Urine filtration membrane under a 4× objective, photographed by an automated digital microscope.
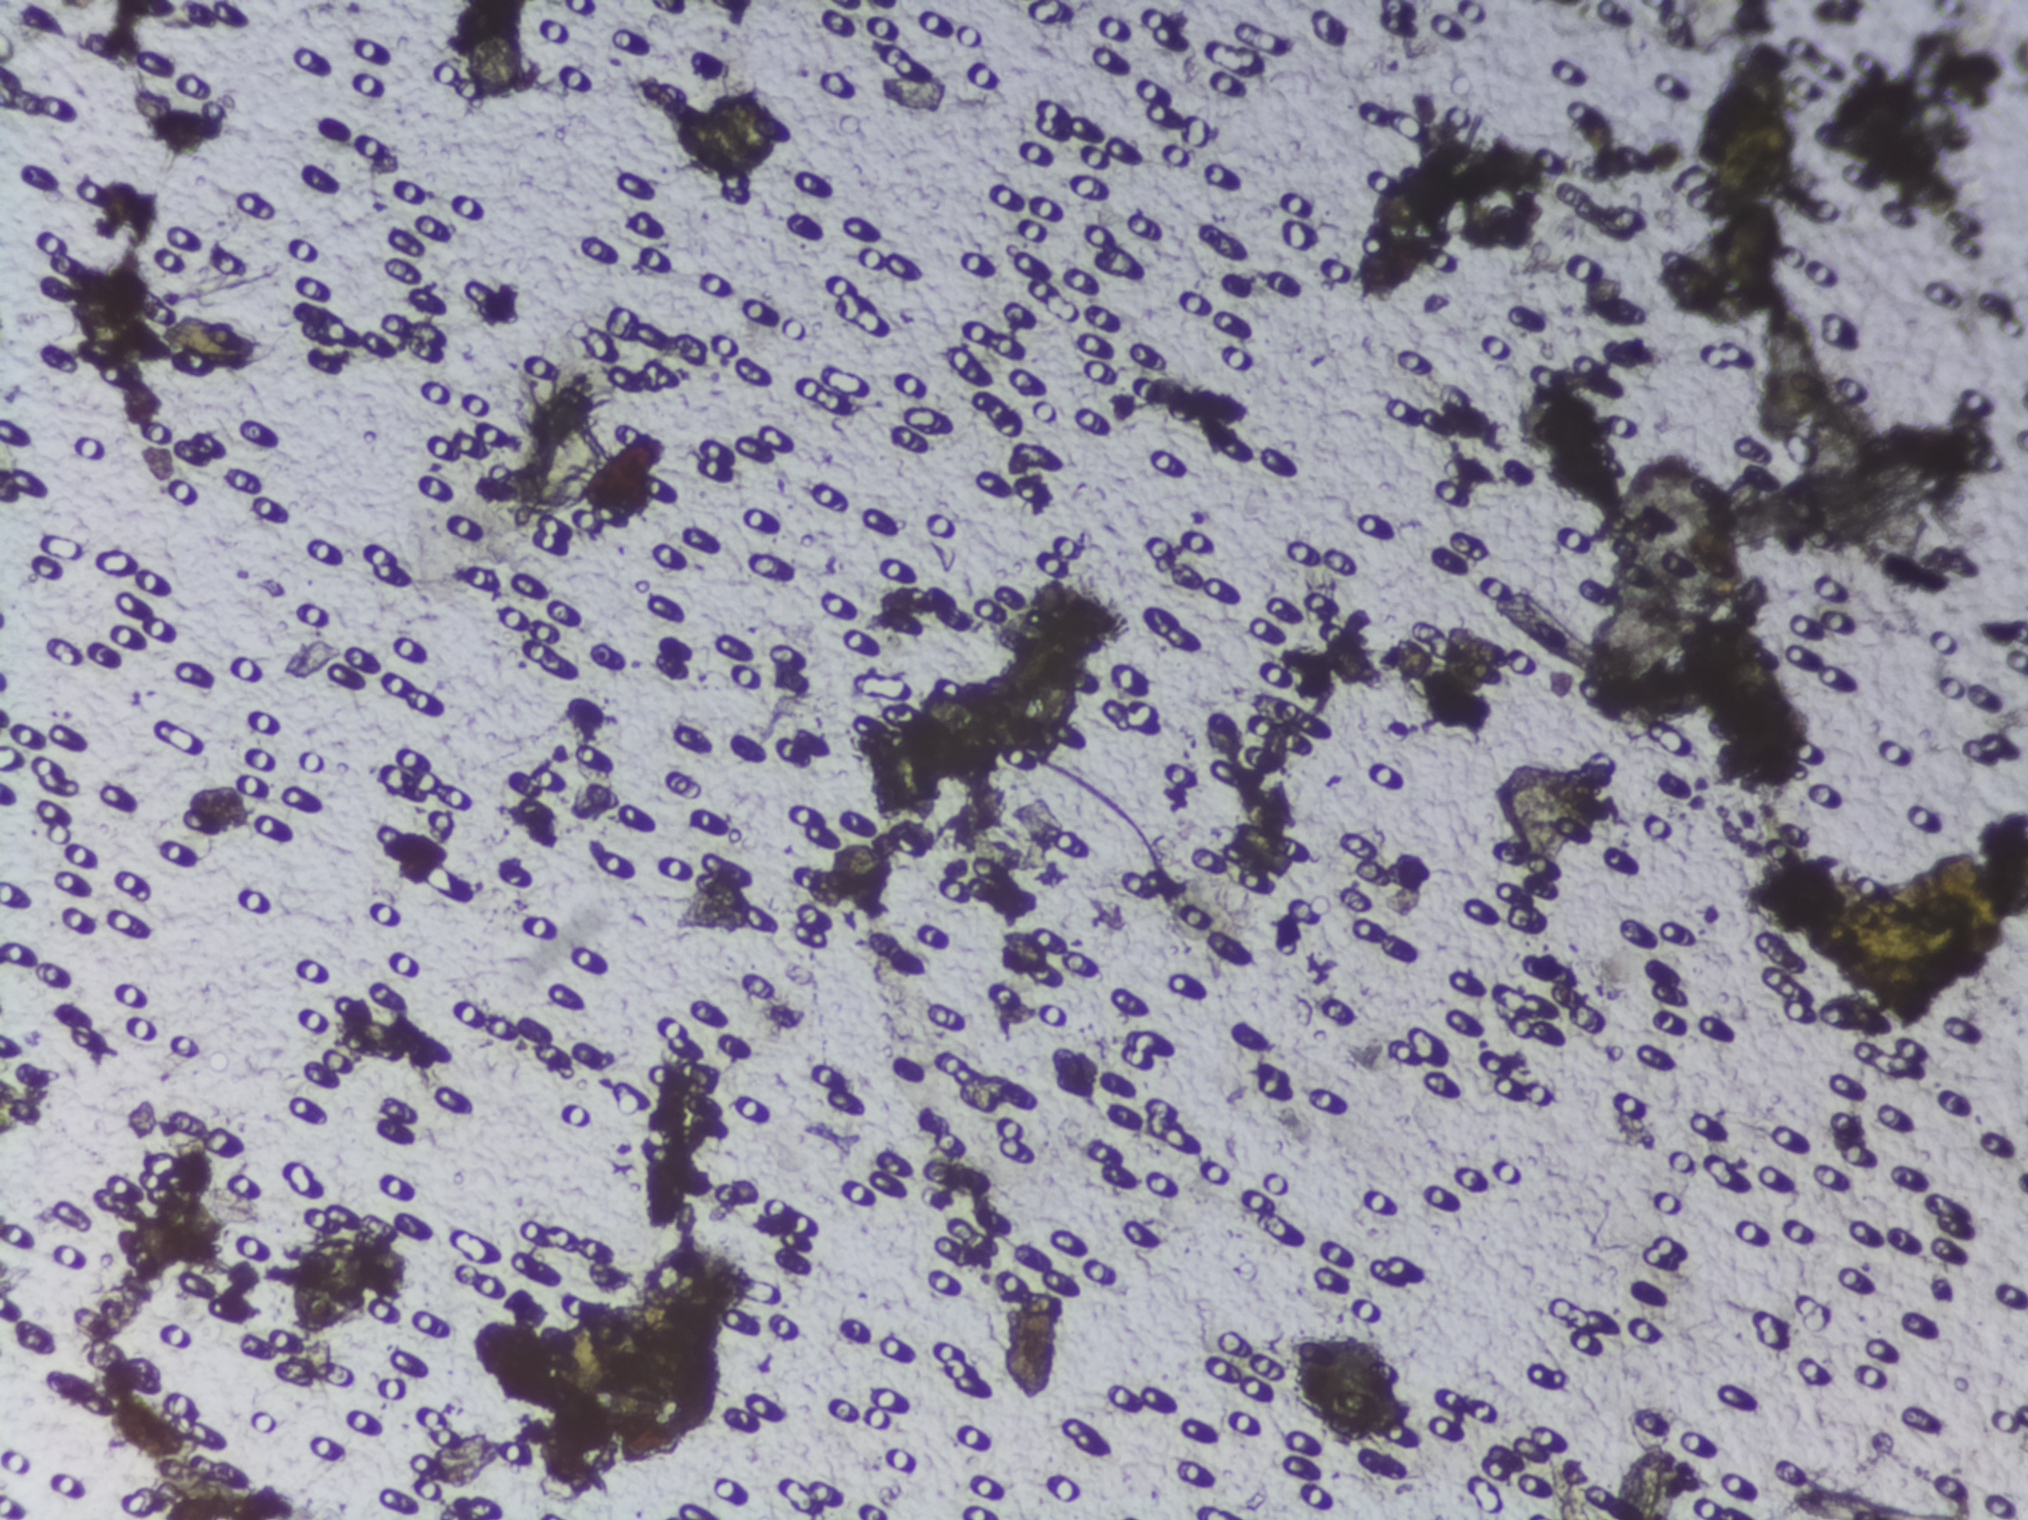
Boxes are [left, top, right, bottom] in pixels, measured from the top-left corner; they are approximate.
Schistosoma eggs are outlined in one area of this image: [1352, 163, 1445, 305]. About 0.3% of the image's pixels are marked (the marked pixels themselves, not the box around them). An outlined area can hold more than one egg.